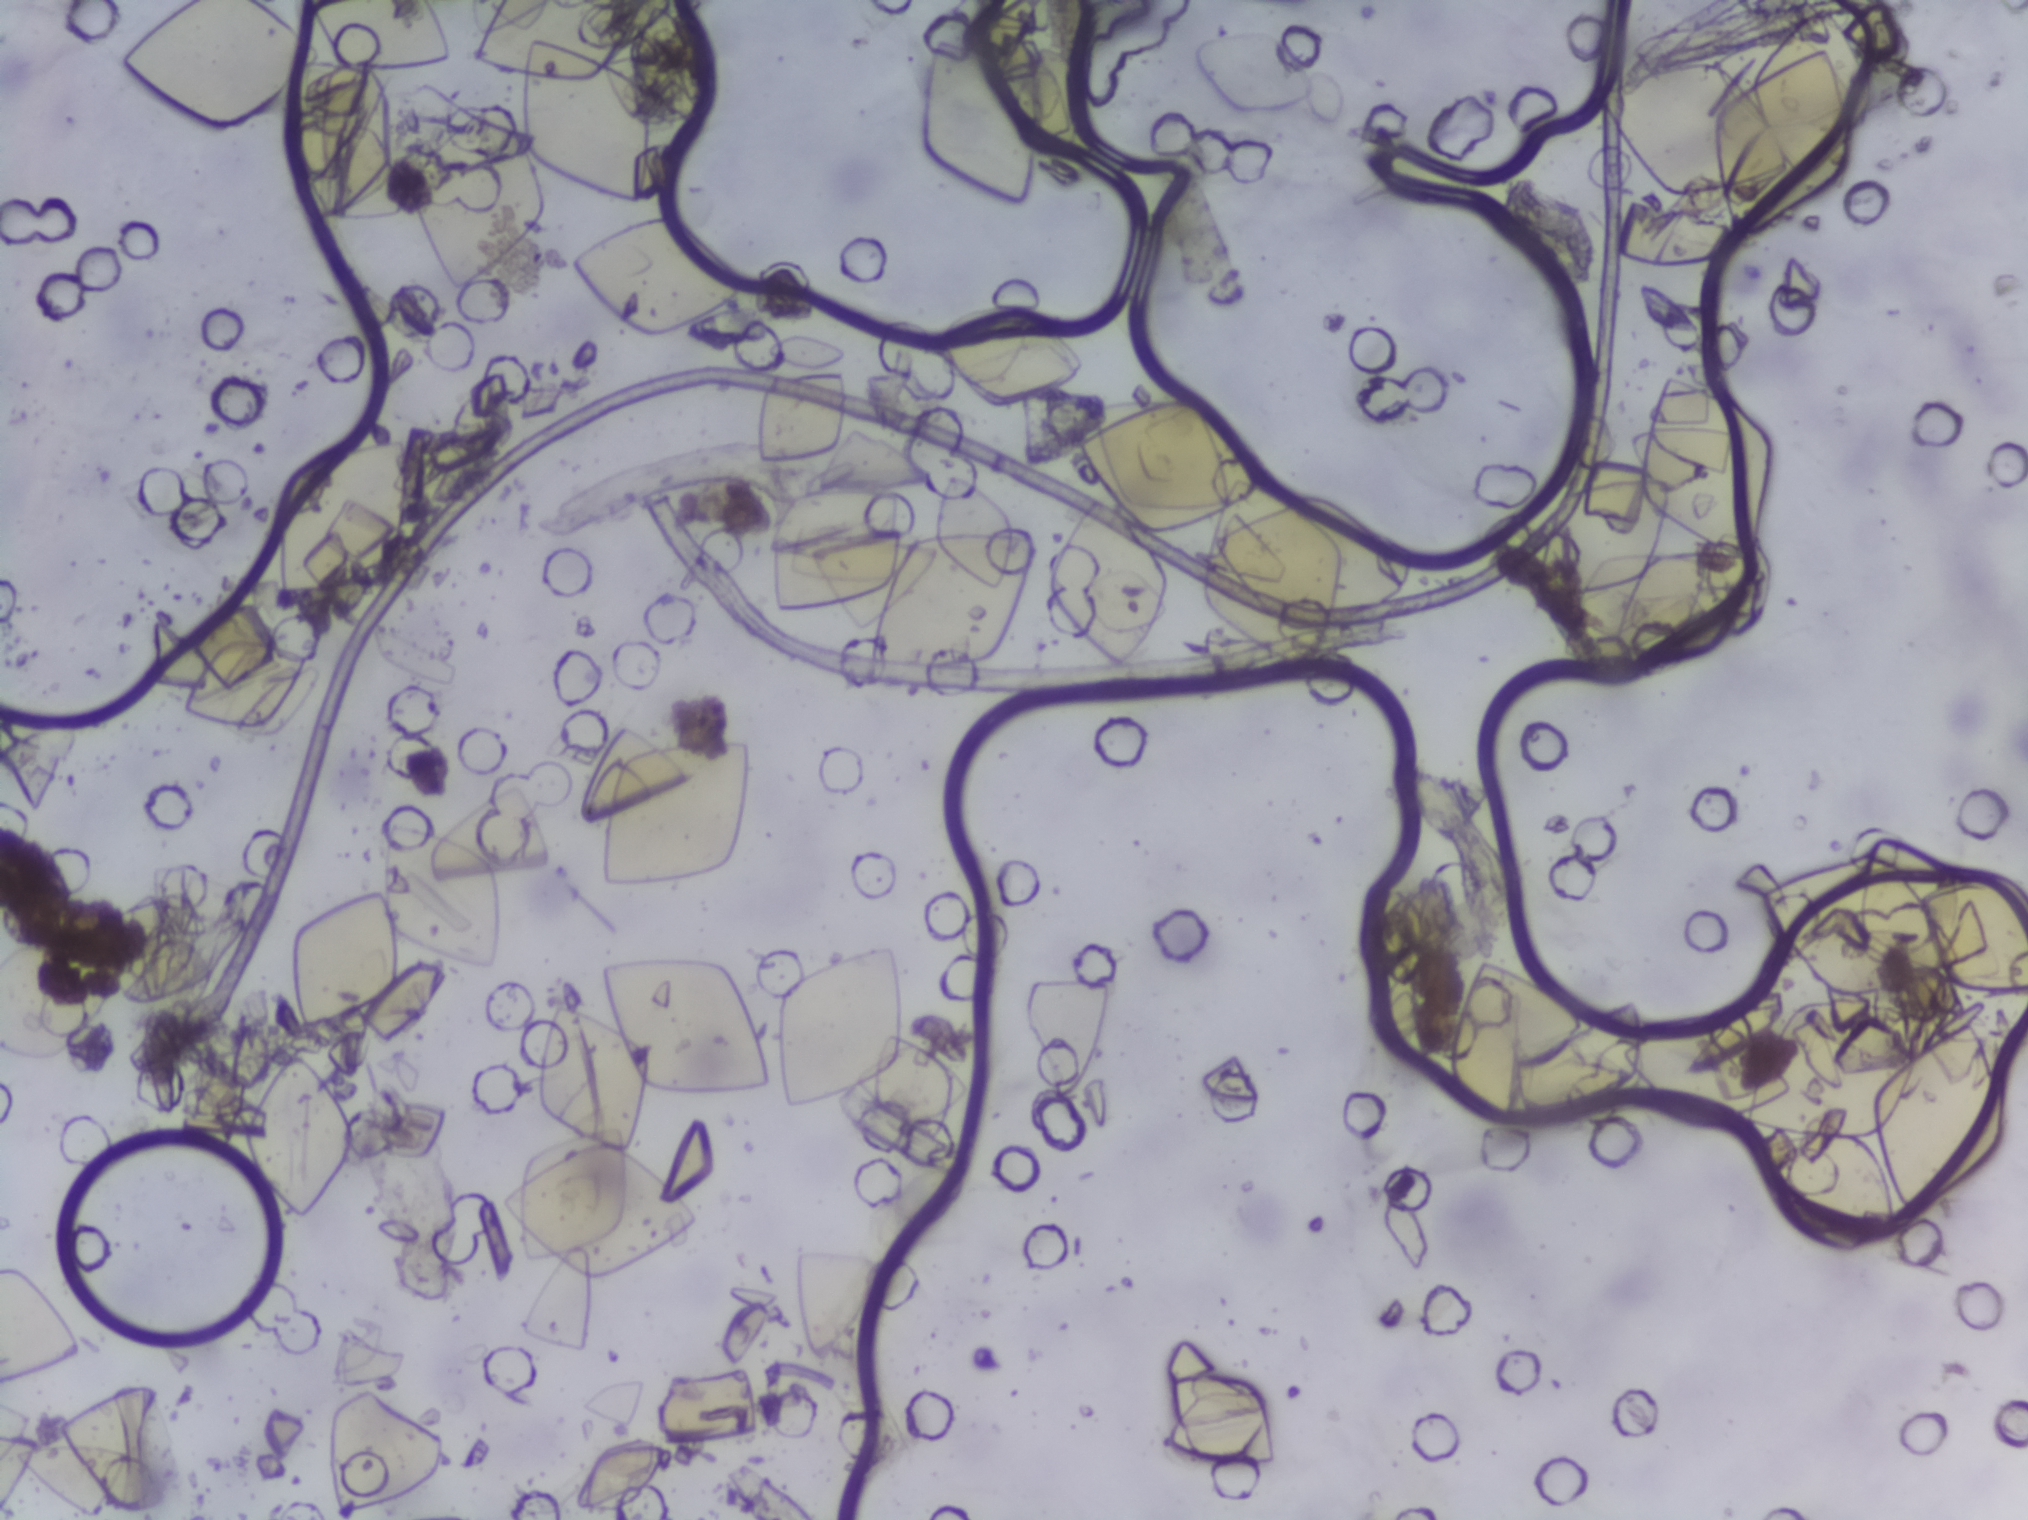
Urine filter membrane photographed through a 4× microscope objective.
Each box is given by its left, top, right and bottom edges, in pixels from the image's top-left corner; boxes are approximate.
Schistosoma eggs: none outlined.